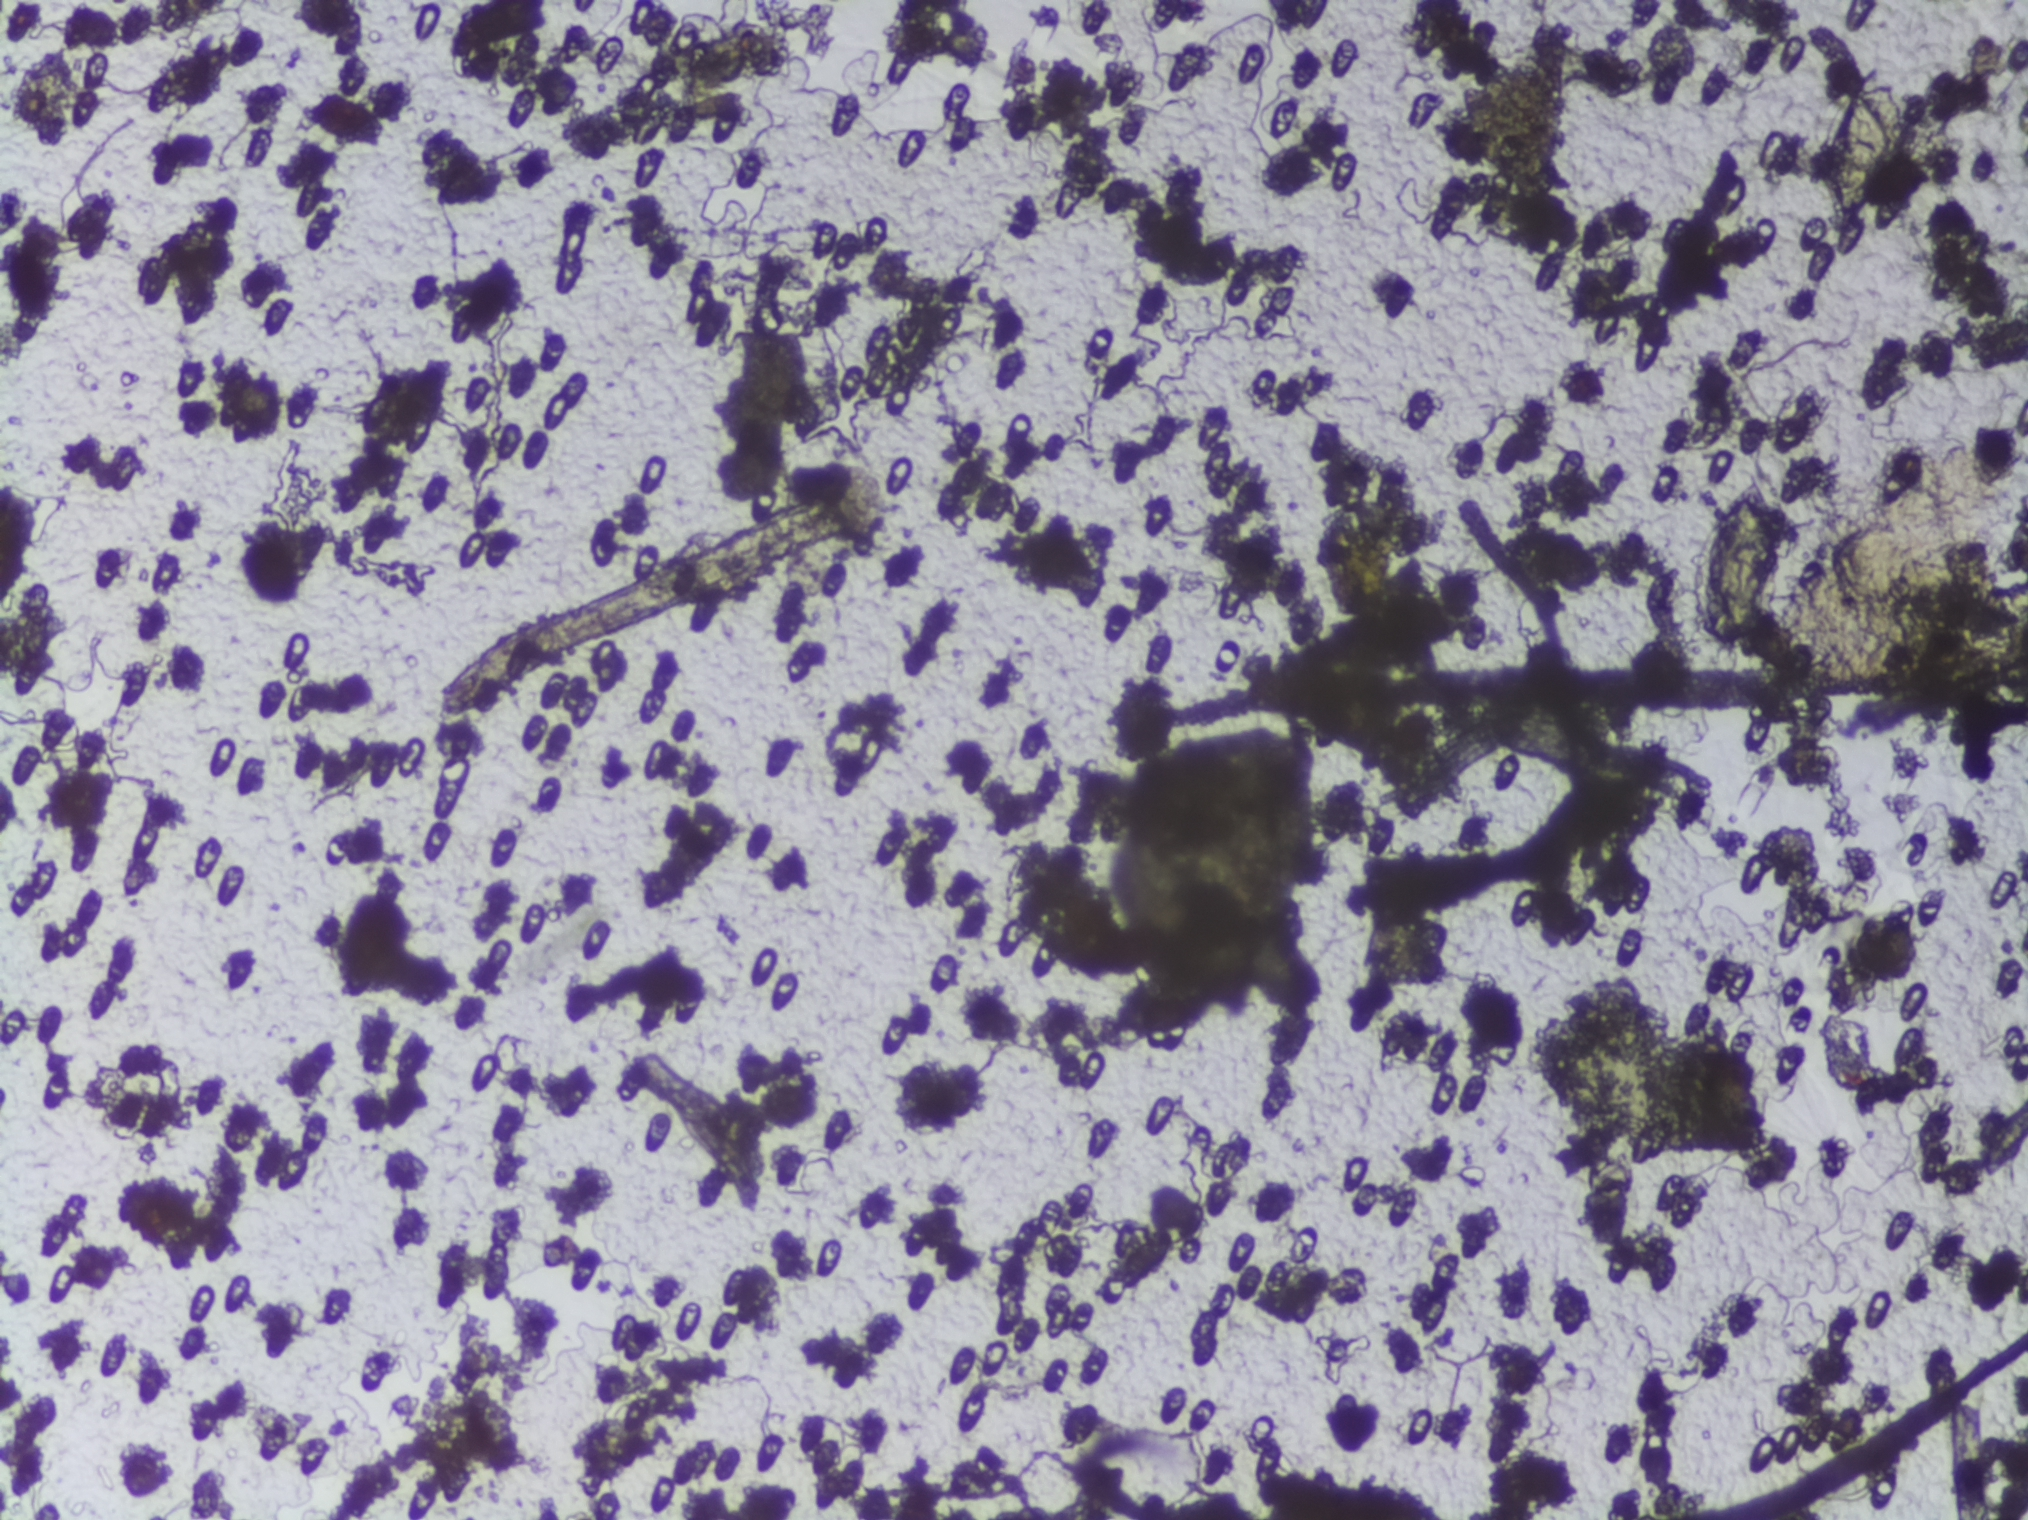
Urine filtration membrane under a 4× objective, photographed by an automated digital microscope. The image covers about 1.5 × 1.1 mm of the membrane.
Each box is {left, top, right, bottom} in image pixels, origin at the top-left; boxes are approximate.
Schistosoma eggs are outlined in two areas of this image, listed from left to right: {1697, 469, 1785, 654} and {1820, 76, 1912, 243}. Eggs that touch can end up inside the same outlined area.